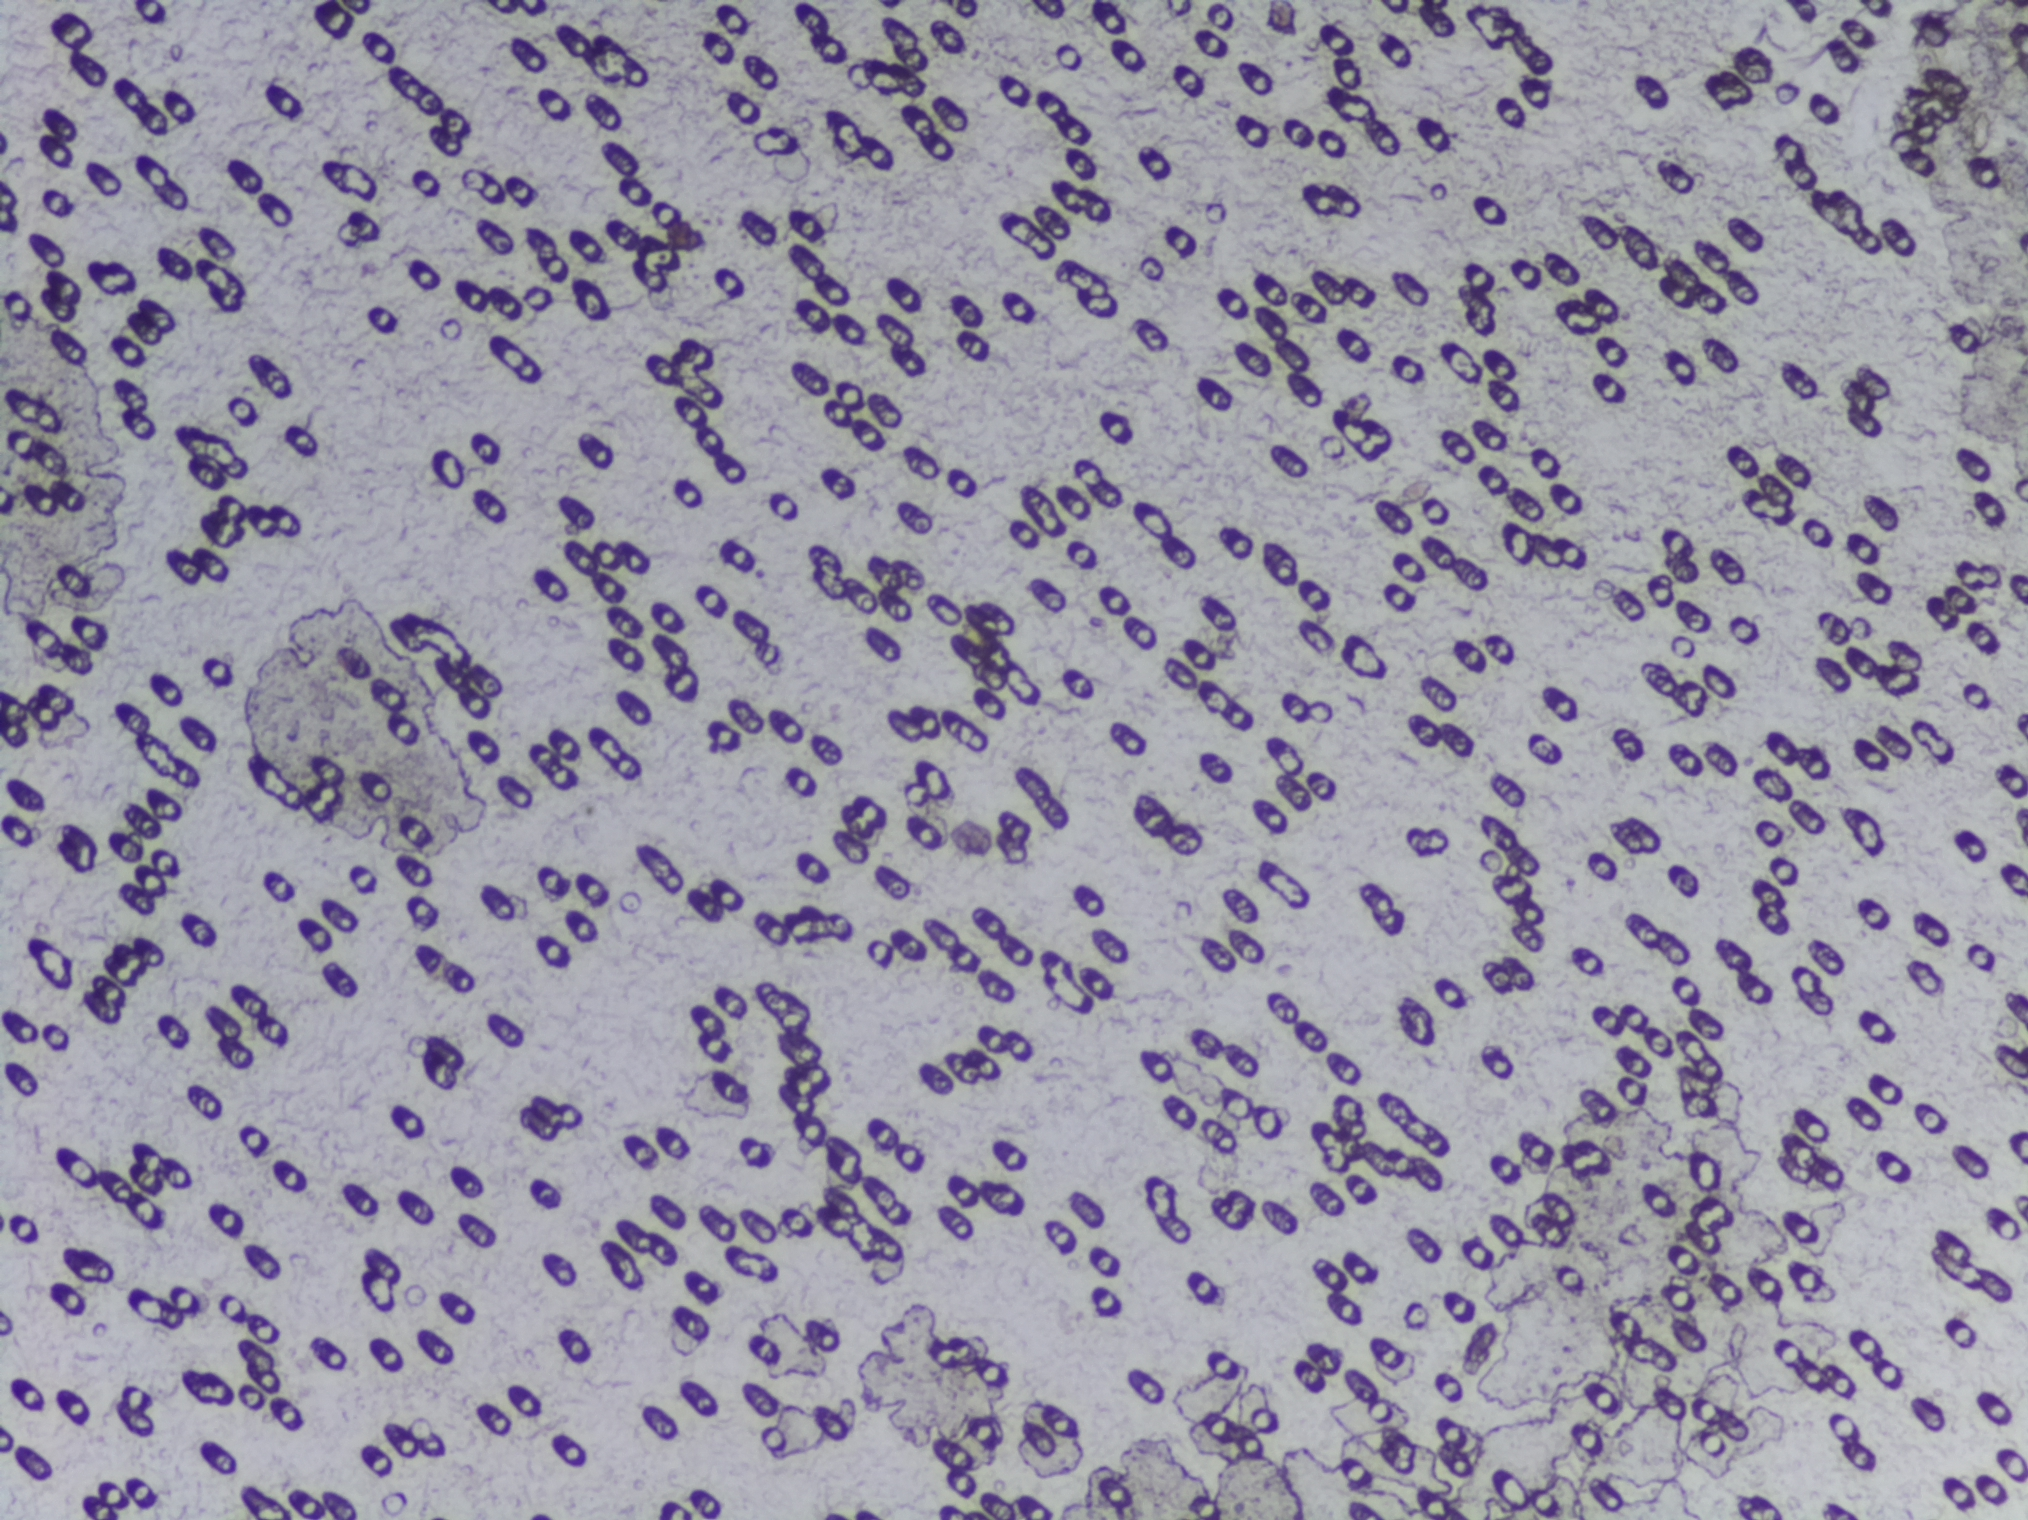
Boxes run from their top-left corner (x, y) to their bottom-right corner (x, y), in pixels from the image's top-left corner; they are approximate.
No area of this image was outlined as a Schistosoma egg.
Microscope photograph (4× objective) of a membrane that a urine sample was filtered through. Field of view: about 1.5 mm wide and 1.1 mm high.